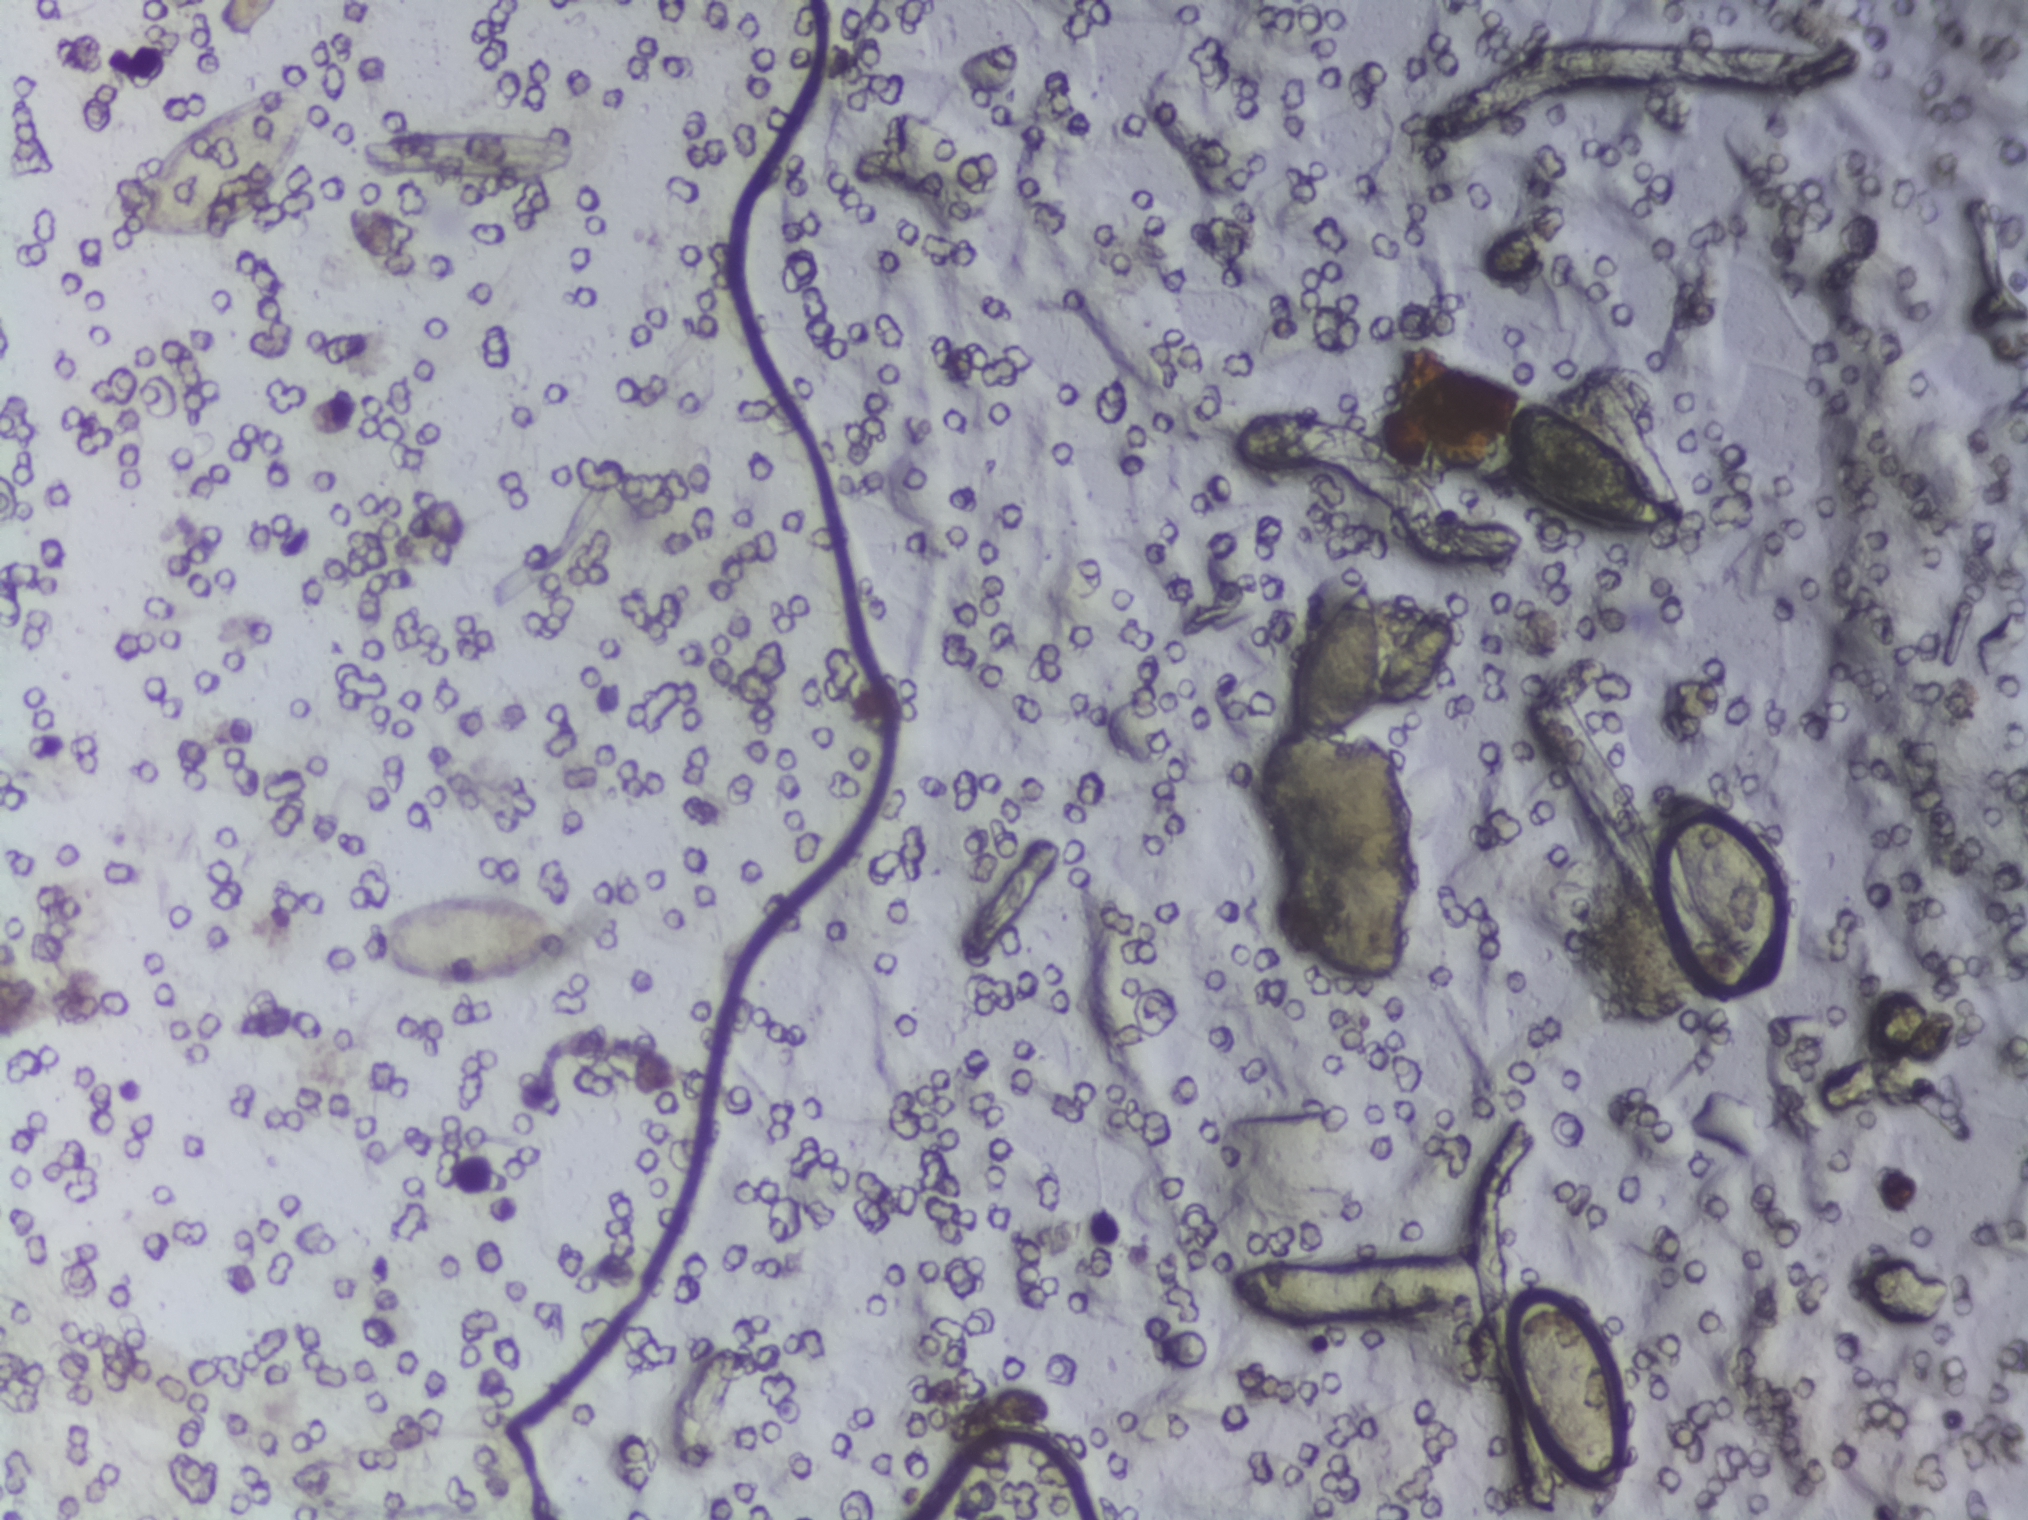
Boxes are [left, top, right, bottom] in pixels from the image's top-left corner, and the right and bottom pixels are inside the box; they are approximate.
{"schistosoma_egg_areas_xyxy_px": [[122, 85, 312, 239], [364, 896, 576, 983], [1297, 579, 1390, 743], [1513, 1280, 1627, 1497], [1499, 400, 1660, 528], [1667, 787, 1785, 981]]}
Eggs that touch can end up inside the same outlined area.
Urine filter membrane photographed through a 4× microscope objective. The image covers about 1.5 × 1.1 mm of the membrane.